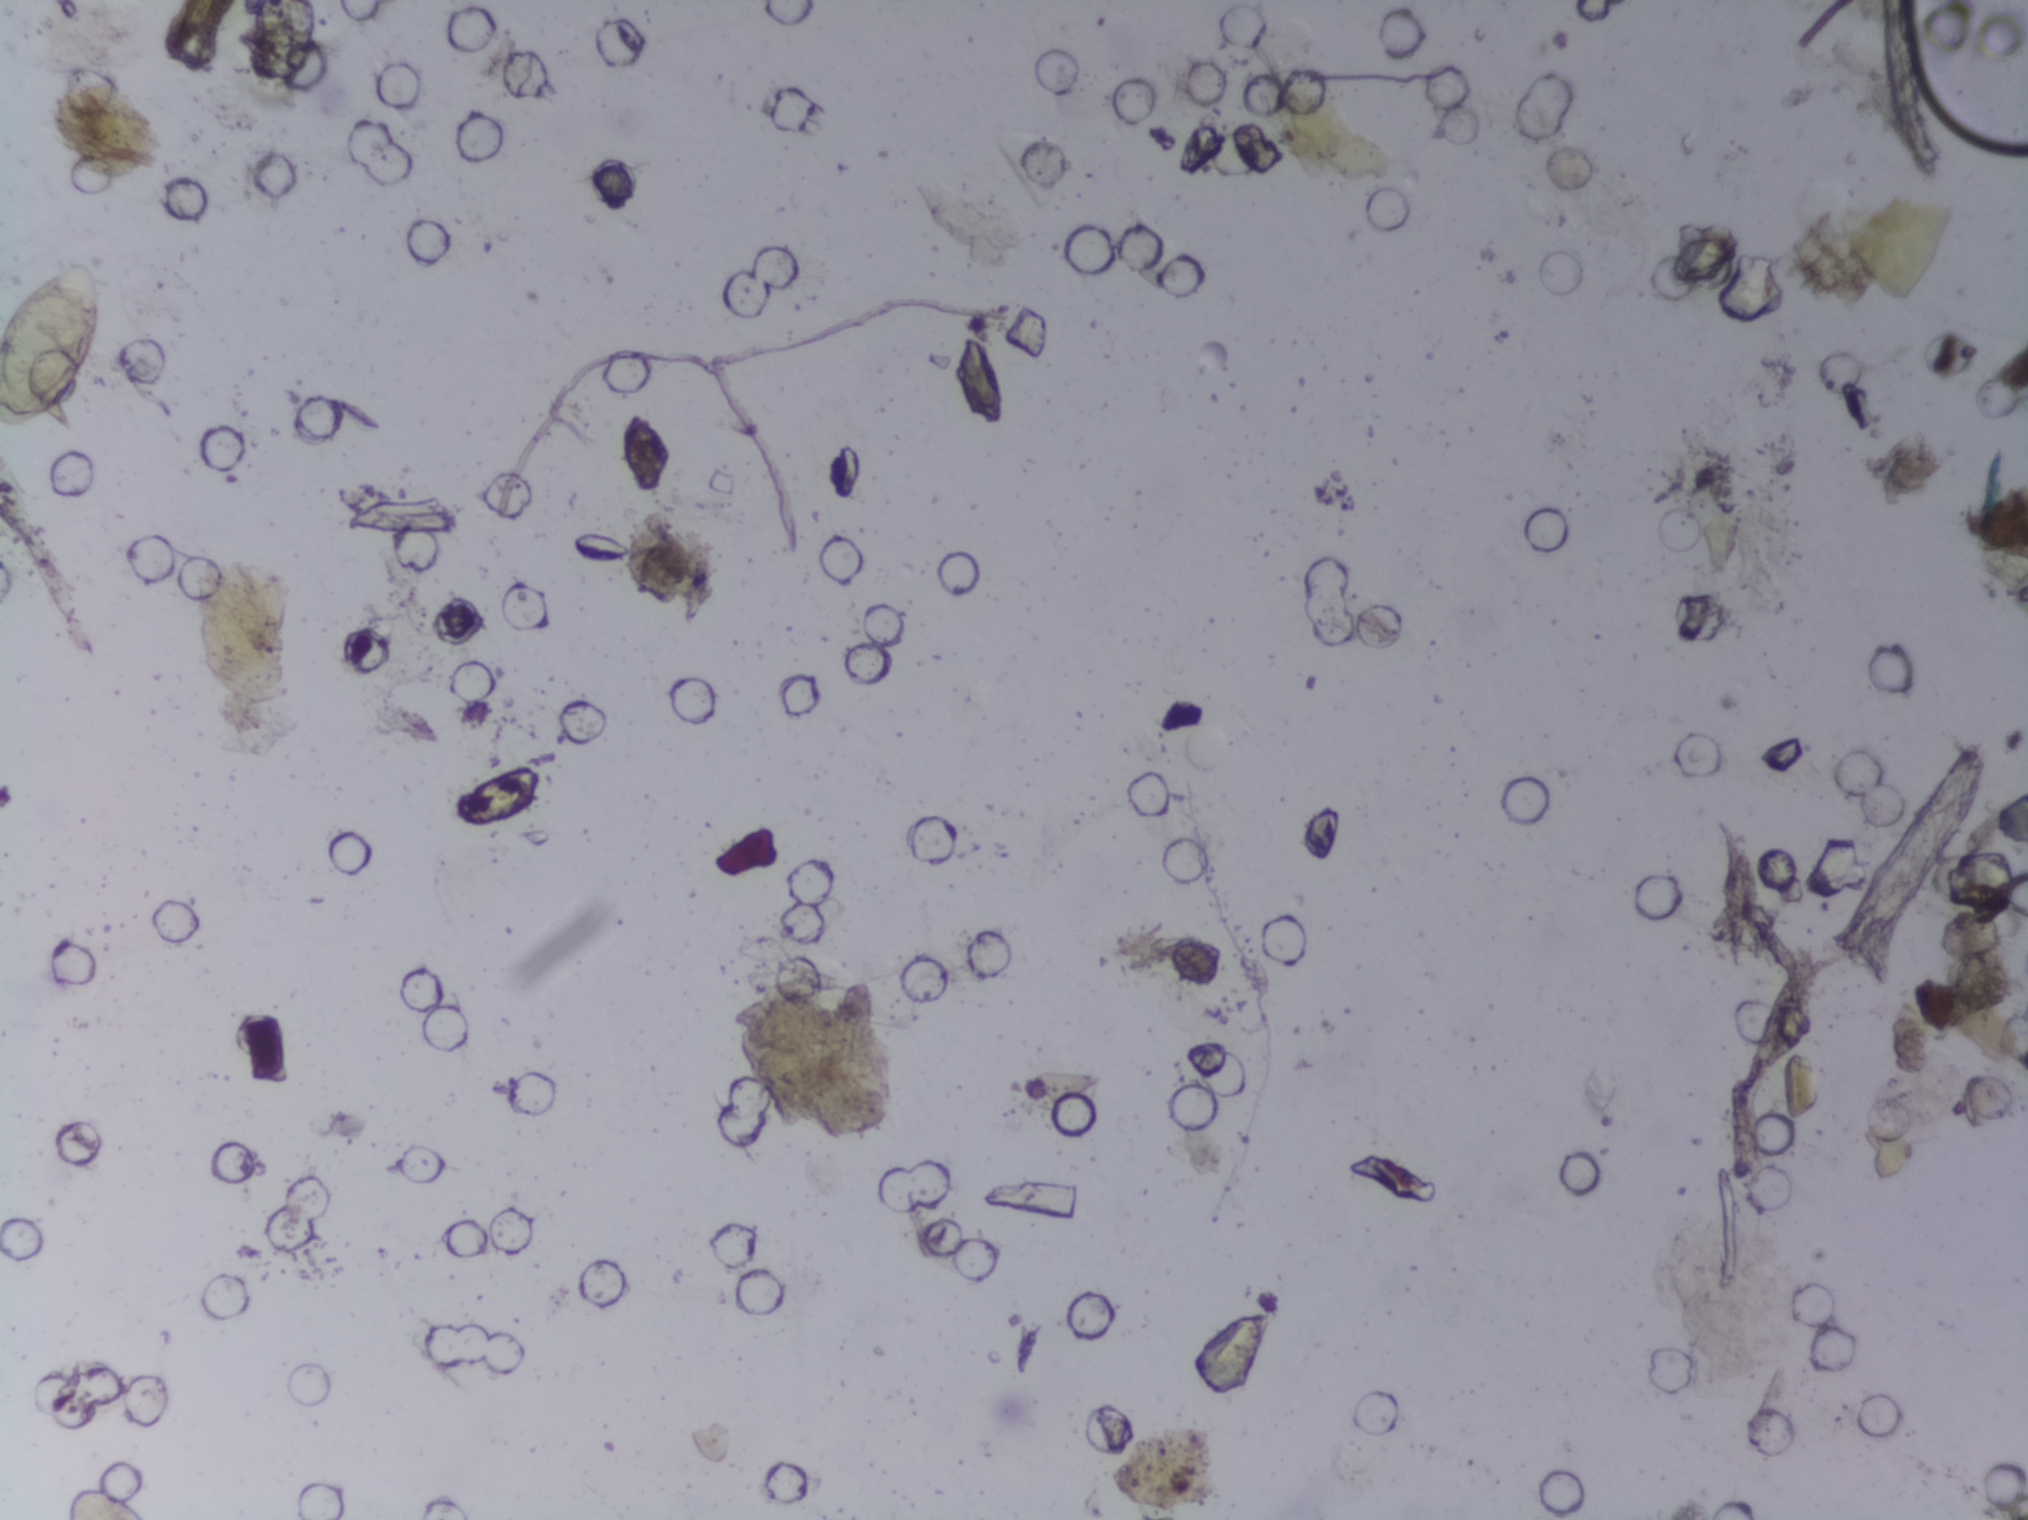
Photograph from an automated digital microscope: urine filter membrane, 4× objective. The field of view is about 1.5 mm × 1.1 mm.
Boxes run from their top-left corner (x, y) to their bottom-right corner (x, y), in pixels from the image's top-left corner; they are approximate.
Schistosoma egg areas, outlined: (0, 255) to (103, 434) (reaching the left edge of the frame). Eggs that touch can end up inside the same outlined area.